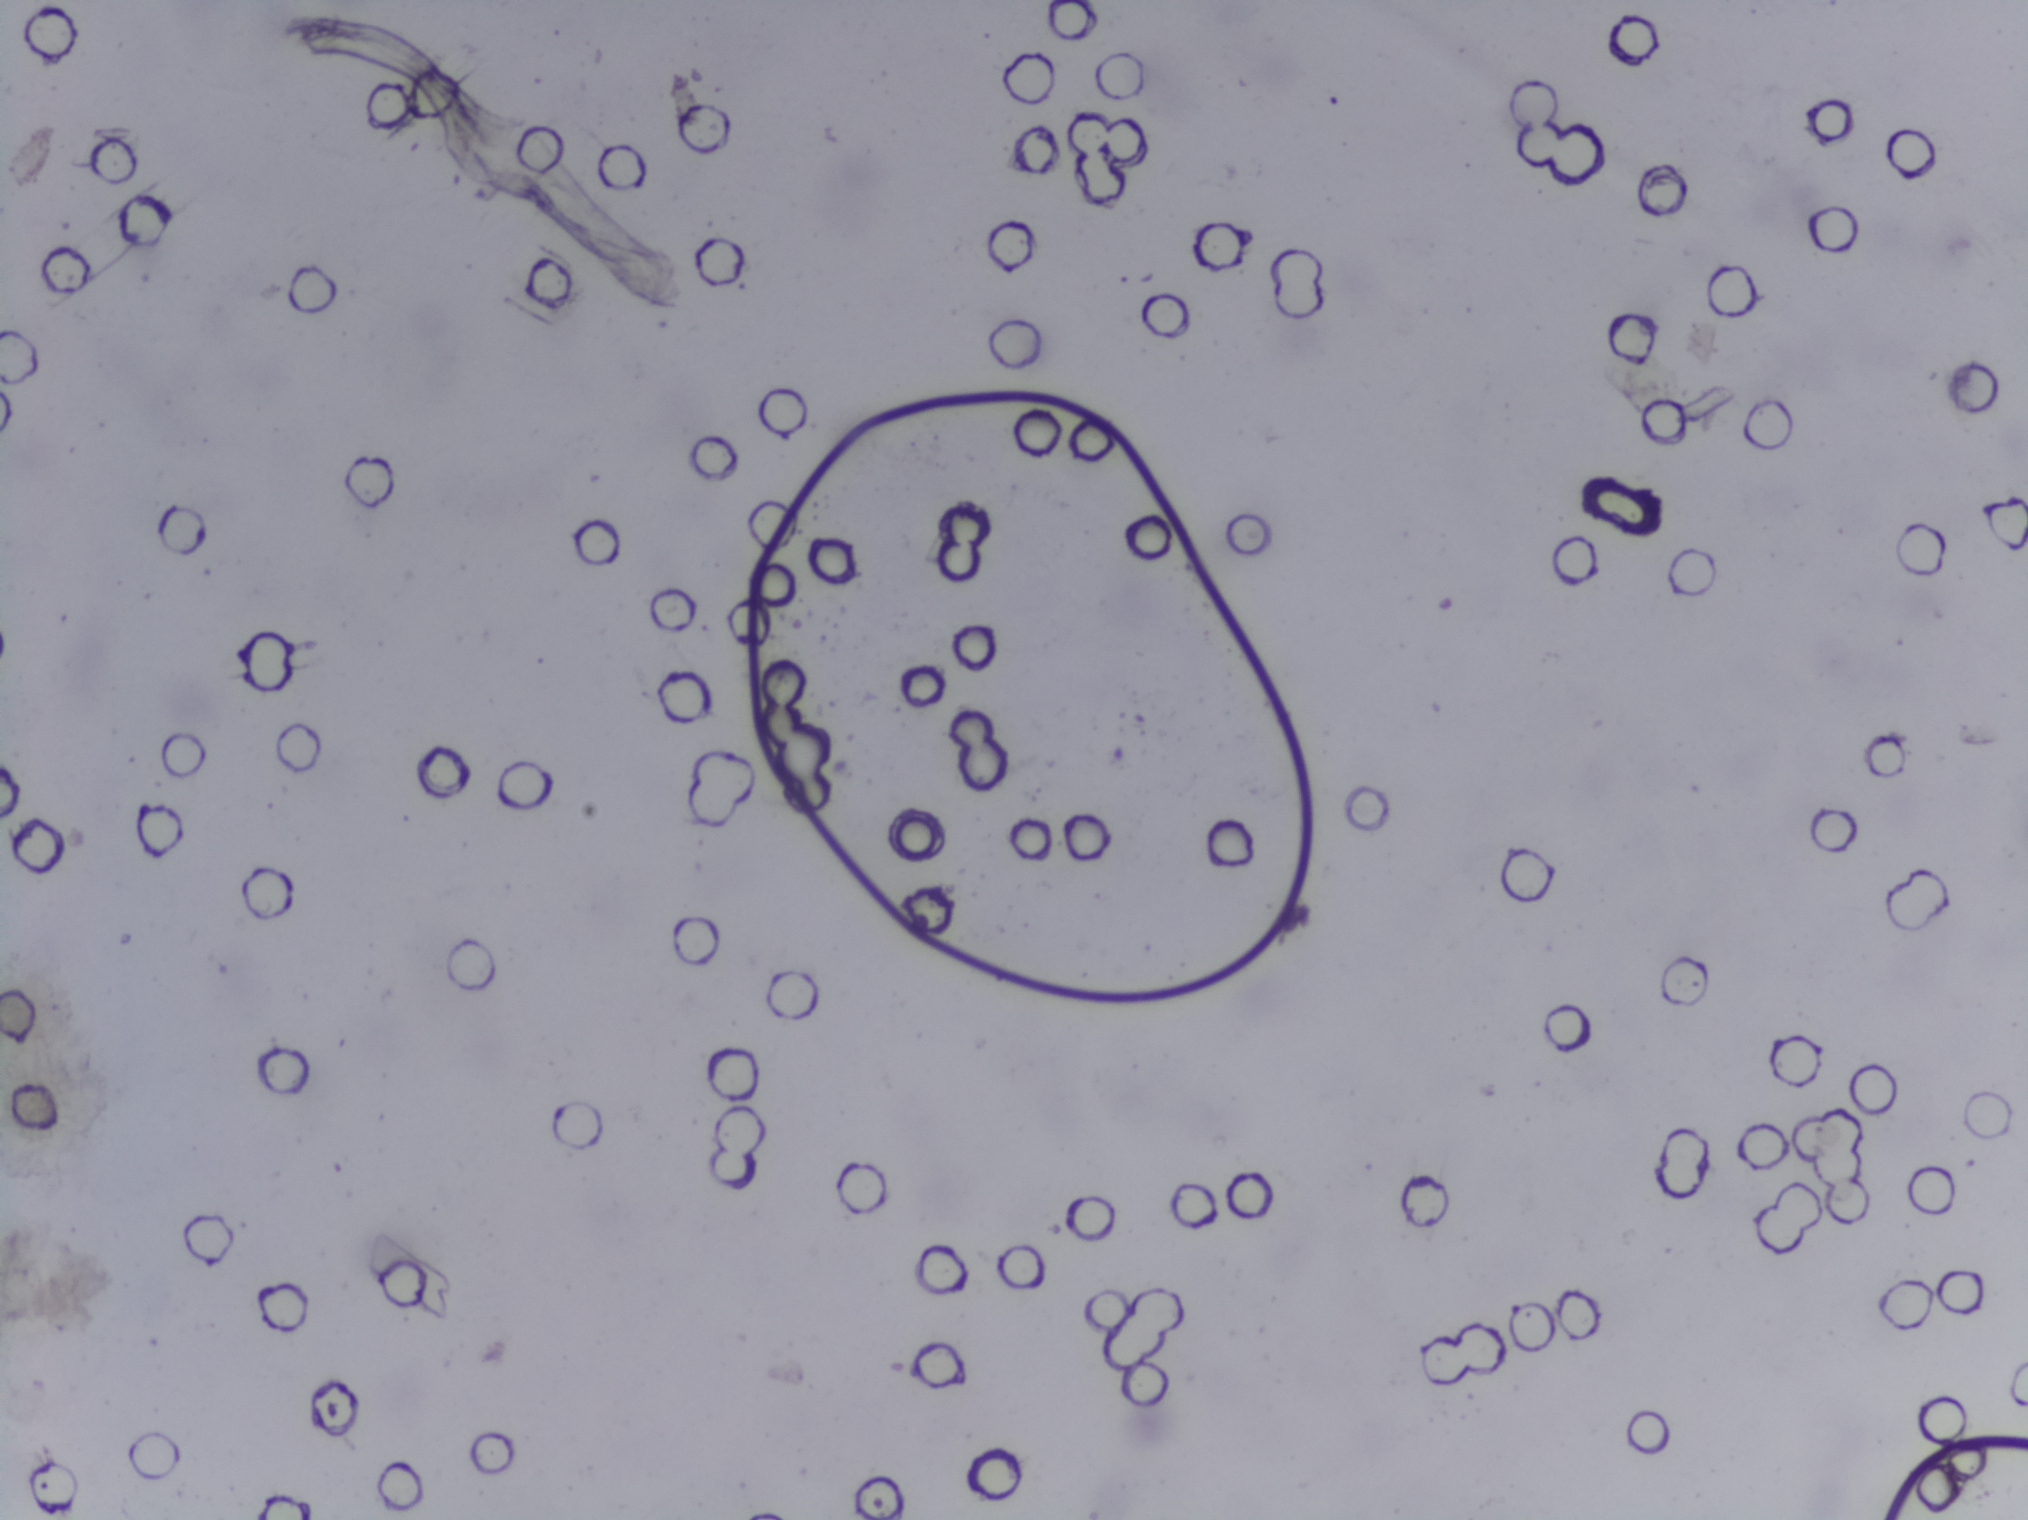
Photograph from an automated digital microscope: urine filter membrane, 4× objective. The field of view is about 1.5 mm × 1.1 mm.
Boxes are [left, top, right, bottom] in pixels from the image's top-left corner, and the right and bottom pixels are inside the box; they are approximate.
No Schistosoma egg is outlined in this image's expert annotation.